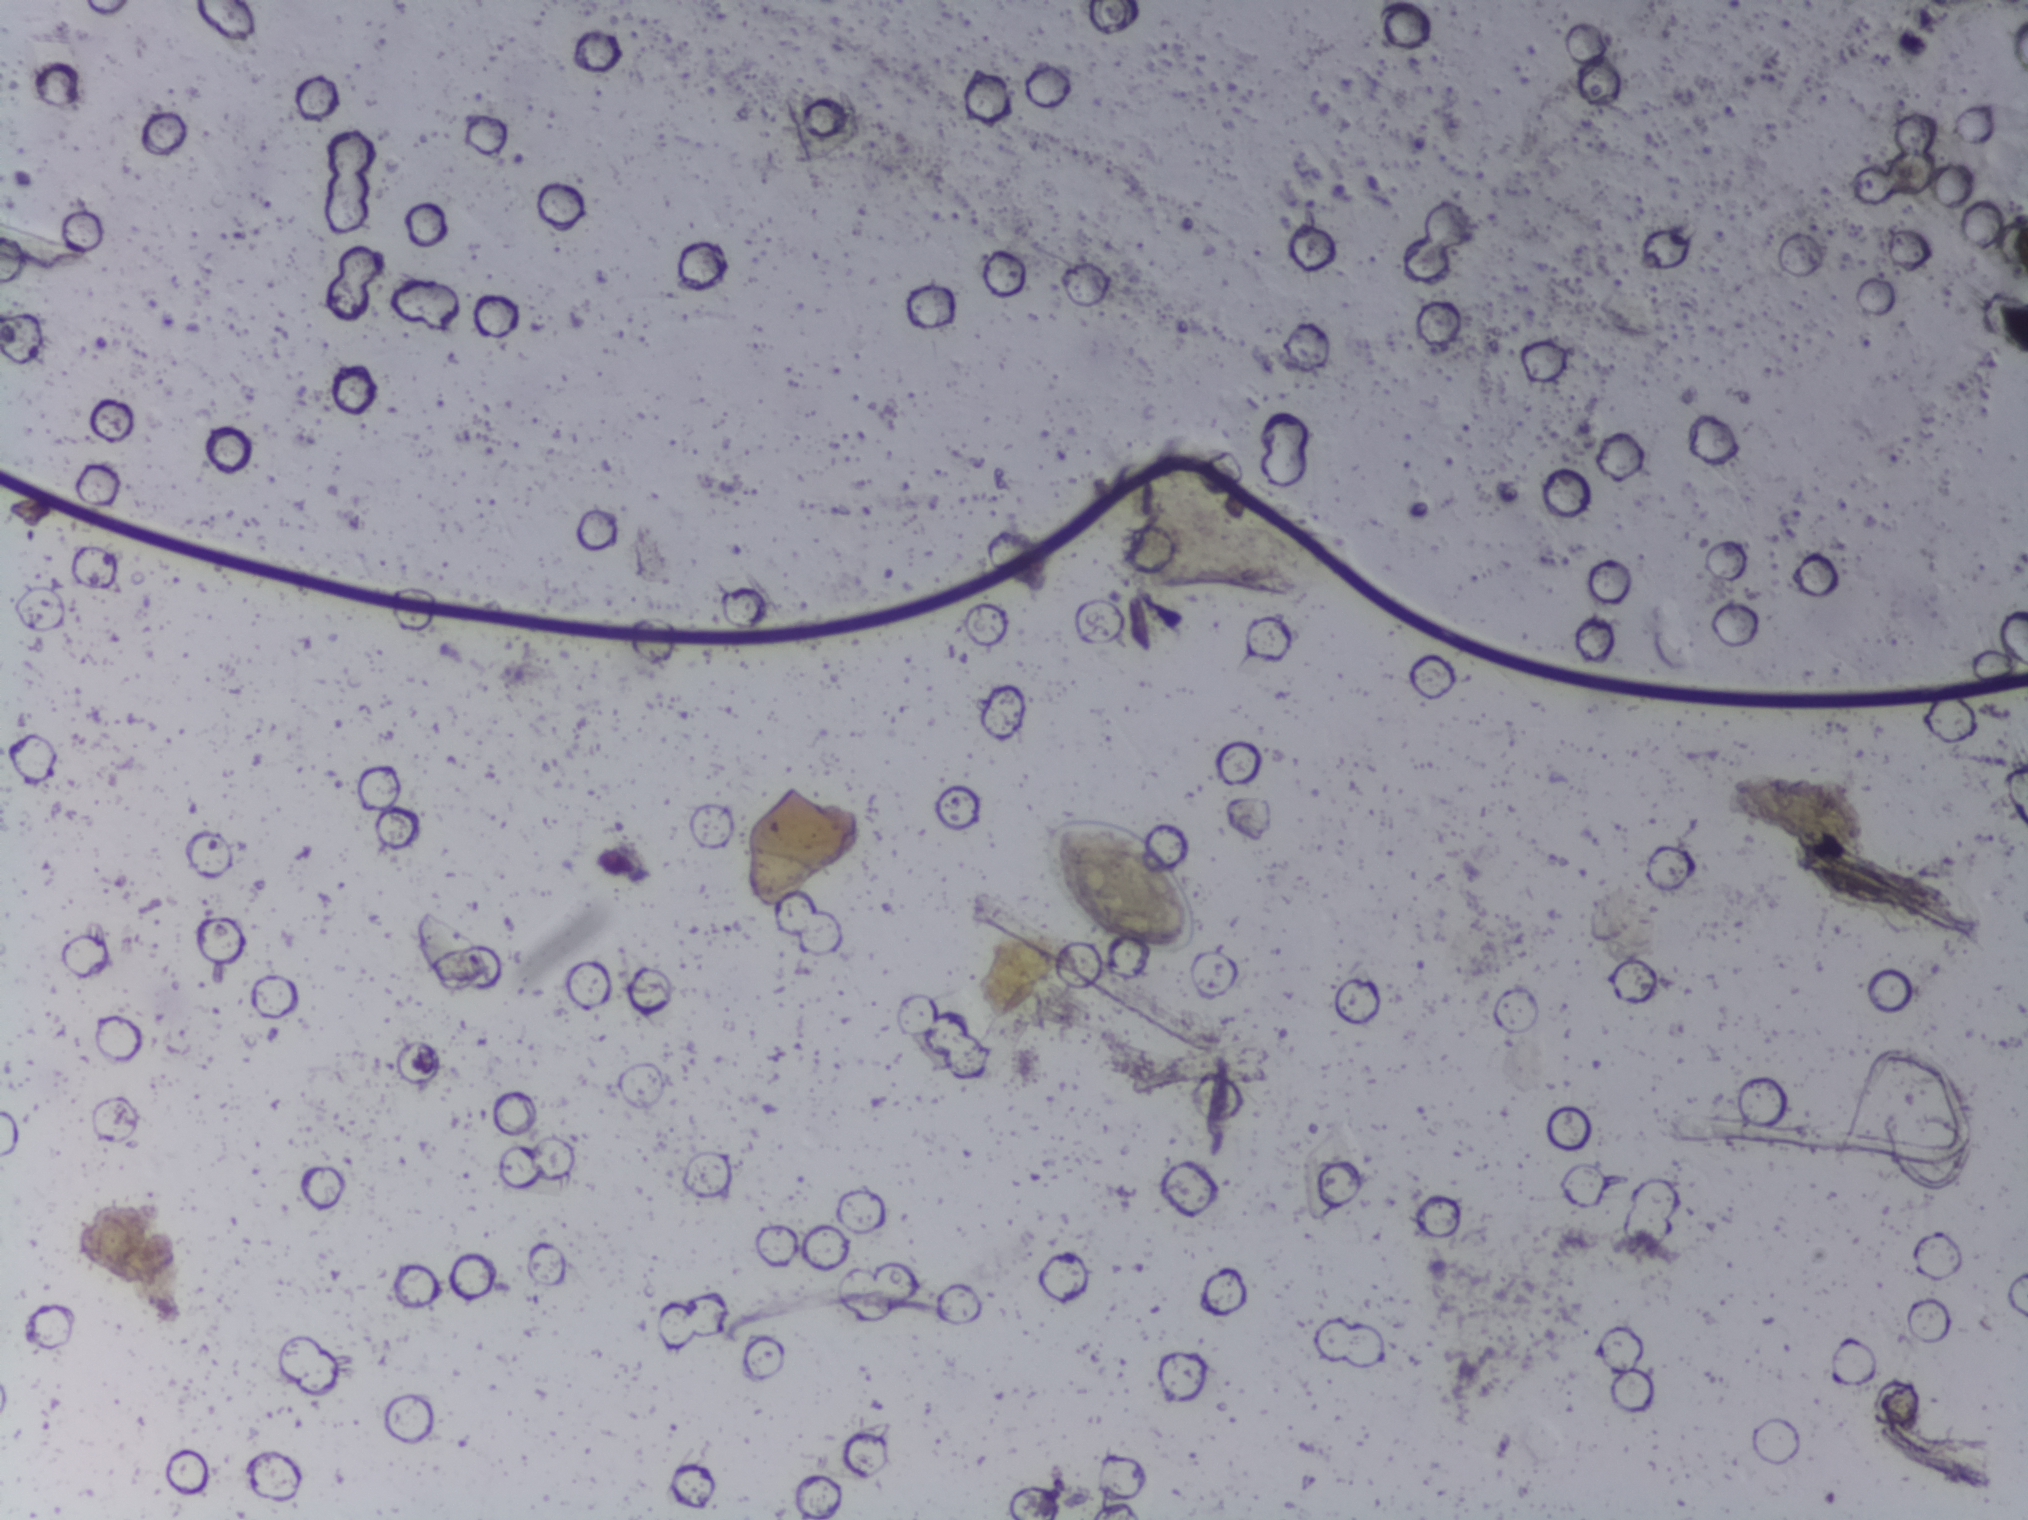
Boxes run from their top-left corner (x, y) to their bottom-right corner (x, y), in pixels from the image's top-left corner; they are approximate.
One area of this image is outlined as Schistosoma eggs: (1035, 816) to (1204, 960). An outlined area can hold more than one egg. Any one outlined egg may, rarely, be S. mansoni rather than S. haematobium.
Urine filtration membrane under a 4× objective, photographed by an automated digital microscope.